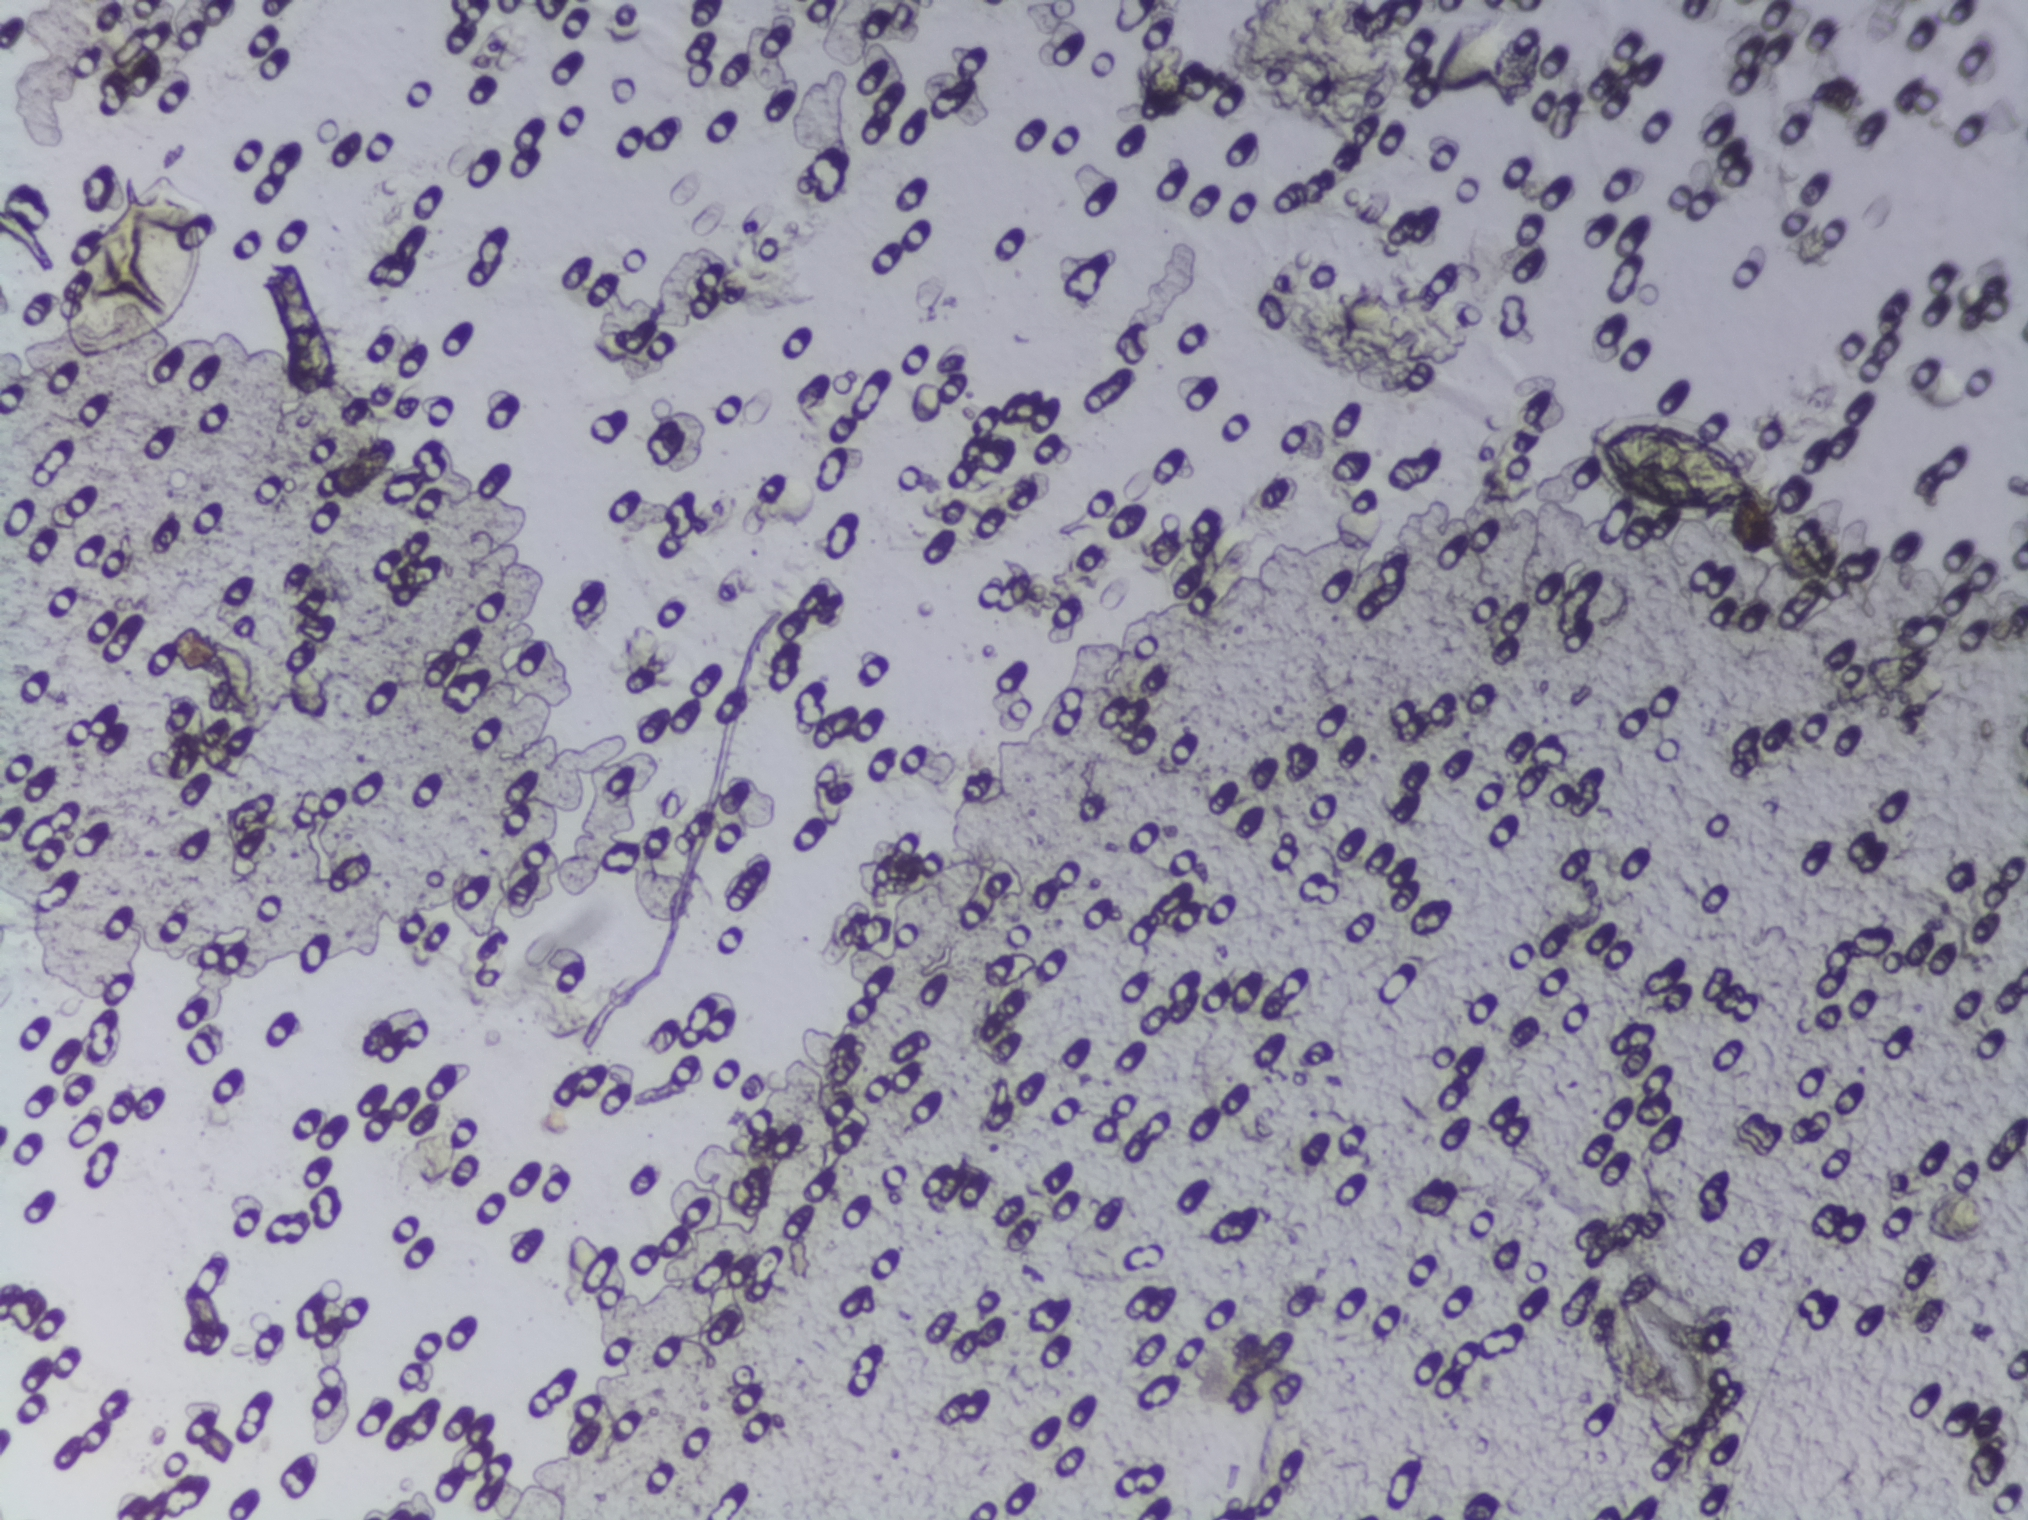
Urine filtration membrane under a 4× objective, photographed by an automated digital microscope.
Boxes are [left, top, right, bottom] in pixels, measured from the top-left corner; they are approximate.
Findings: two areas outlined as Schistosoma eggs. Locations: [63, 166, 210, 365]; [1589, 407, 1787, 524]. The marked pixels themselves, not the boxes around them, cover about 1.2% of the image. An outlined area can hold more than one egg.